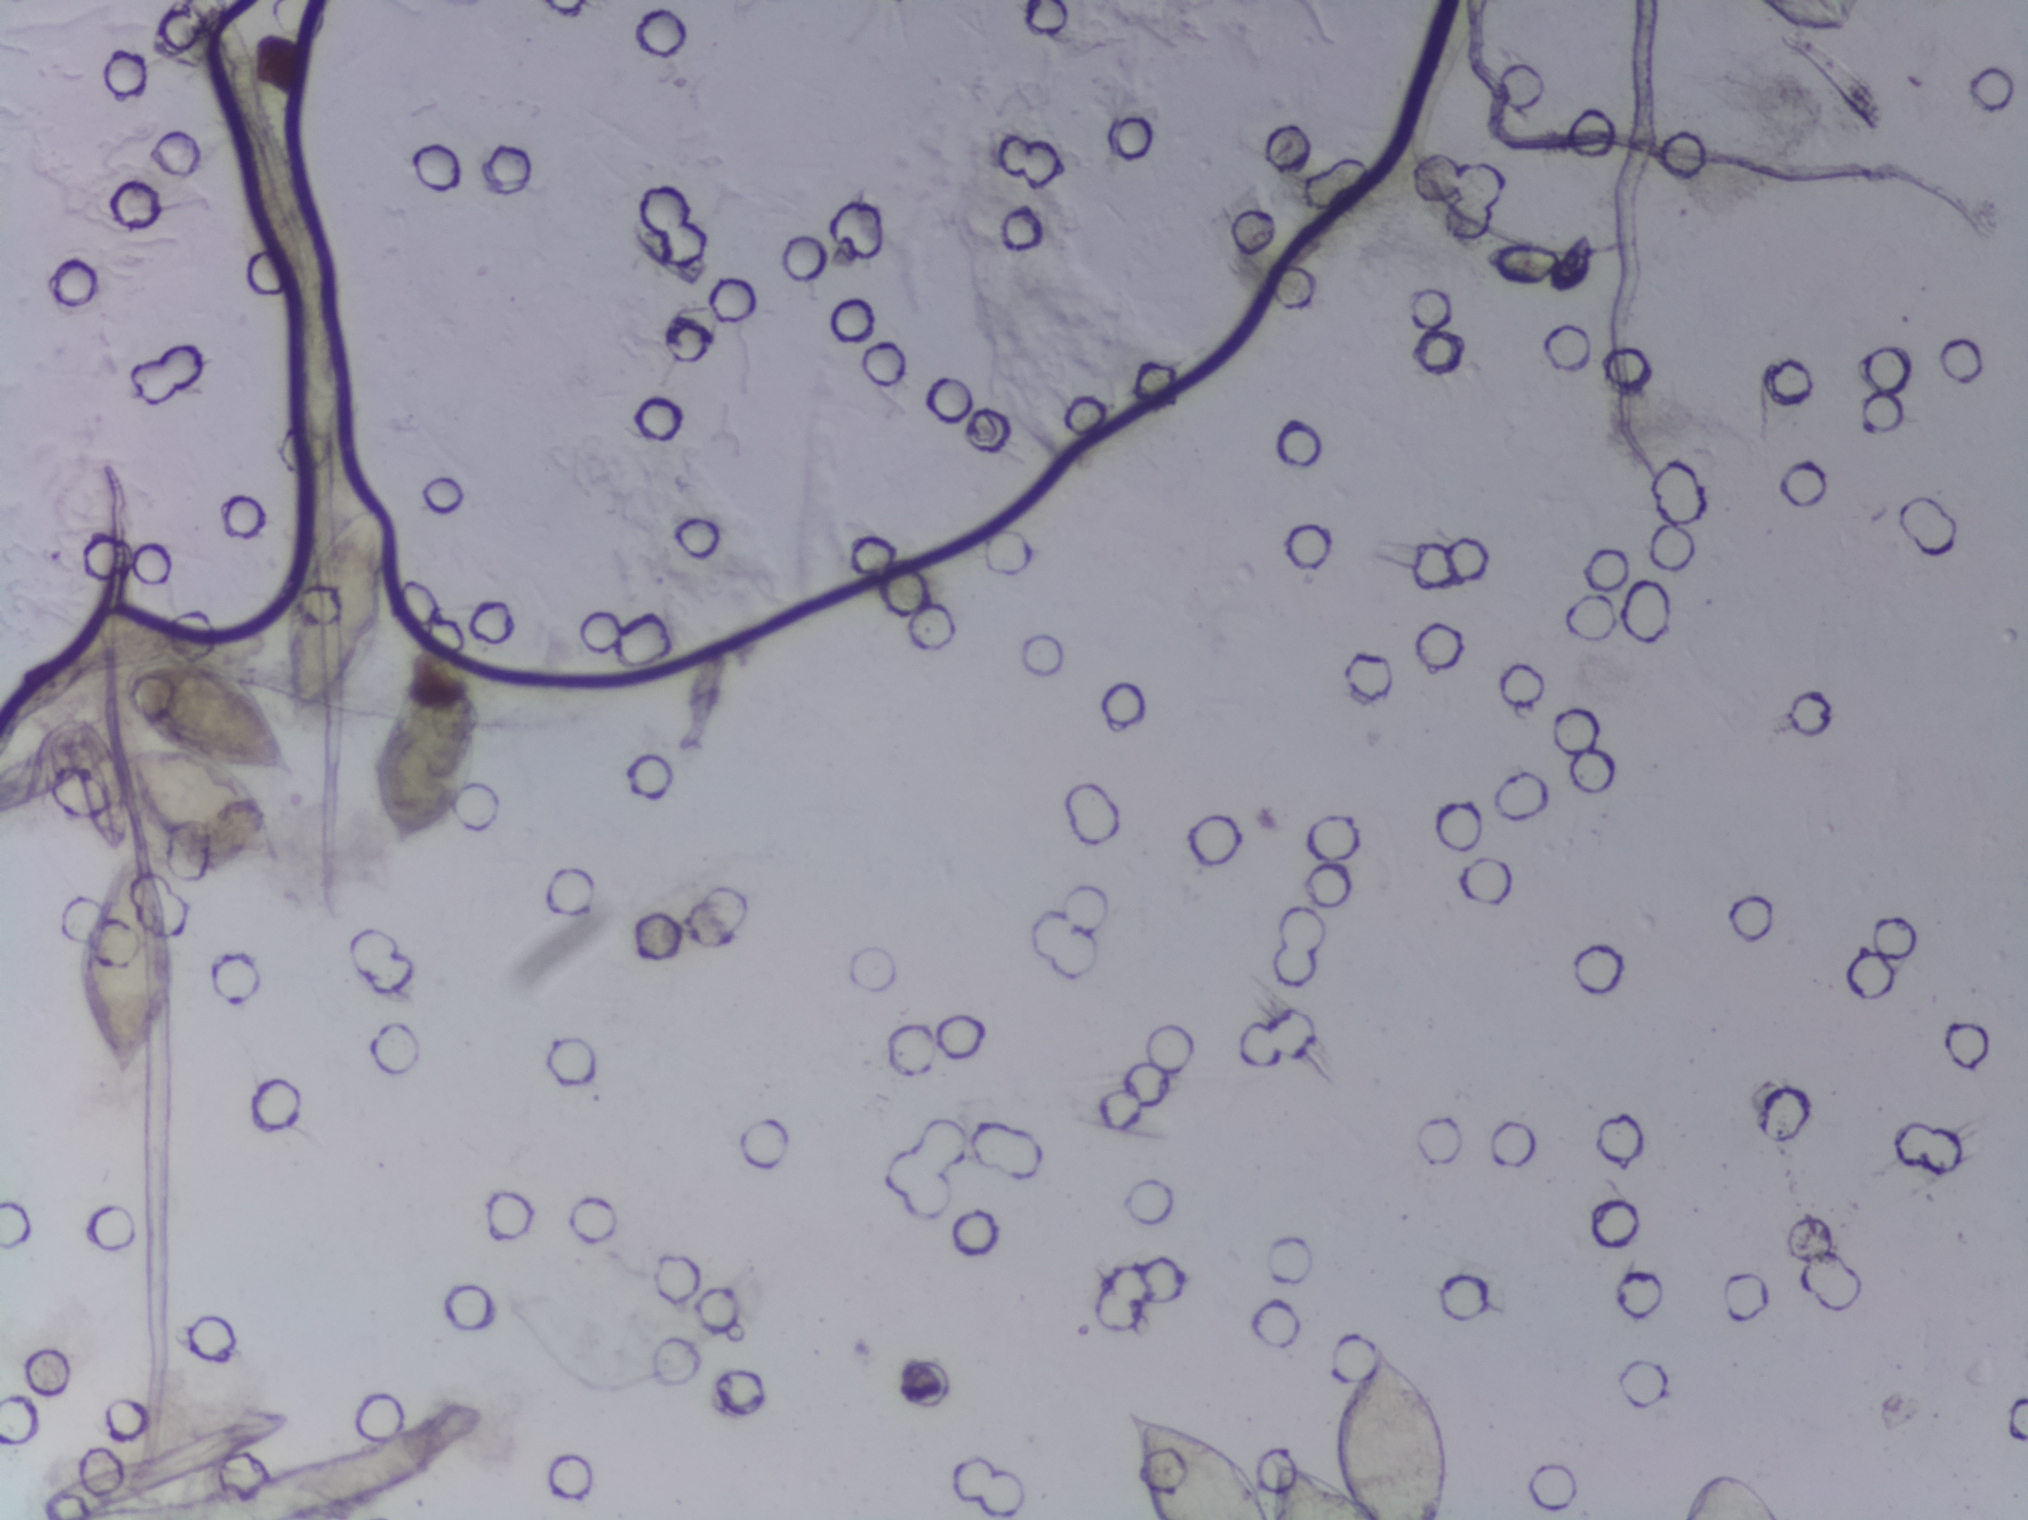
Urine filter membrane photographed through a 4× microscope objective. The image covers about 1.5 × 1.1 mm of the membrane.
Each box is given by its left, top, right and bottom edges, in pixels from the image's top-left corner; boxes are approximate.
Six areas of this image are outlined as Schistosoma eggs, from left to right: (left=78, top=845, right=174, bottom=1087); (left=110, top=655, right=300, bottom=872); (left=278, top=504, right=388, bottom=719); (left=369, top=647, right=486, bottom=850); (left=1128, top=1343, right=1454, bottom=1519) (reaching the bottom edge of the frame); (left=1682, top=1471, right=1776, bottom=1519) (reaching the bottom edge of the frame). An outlined area can hold more than one egg.